Photomicrograph of a urine filtration membrane, 4× objective.
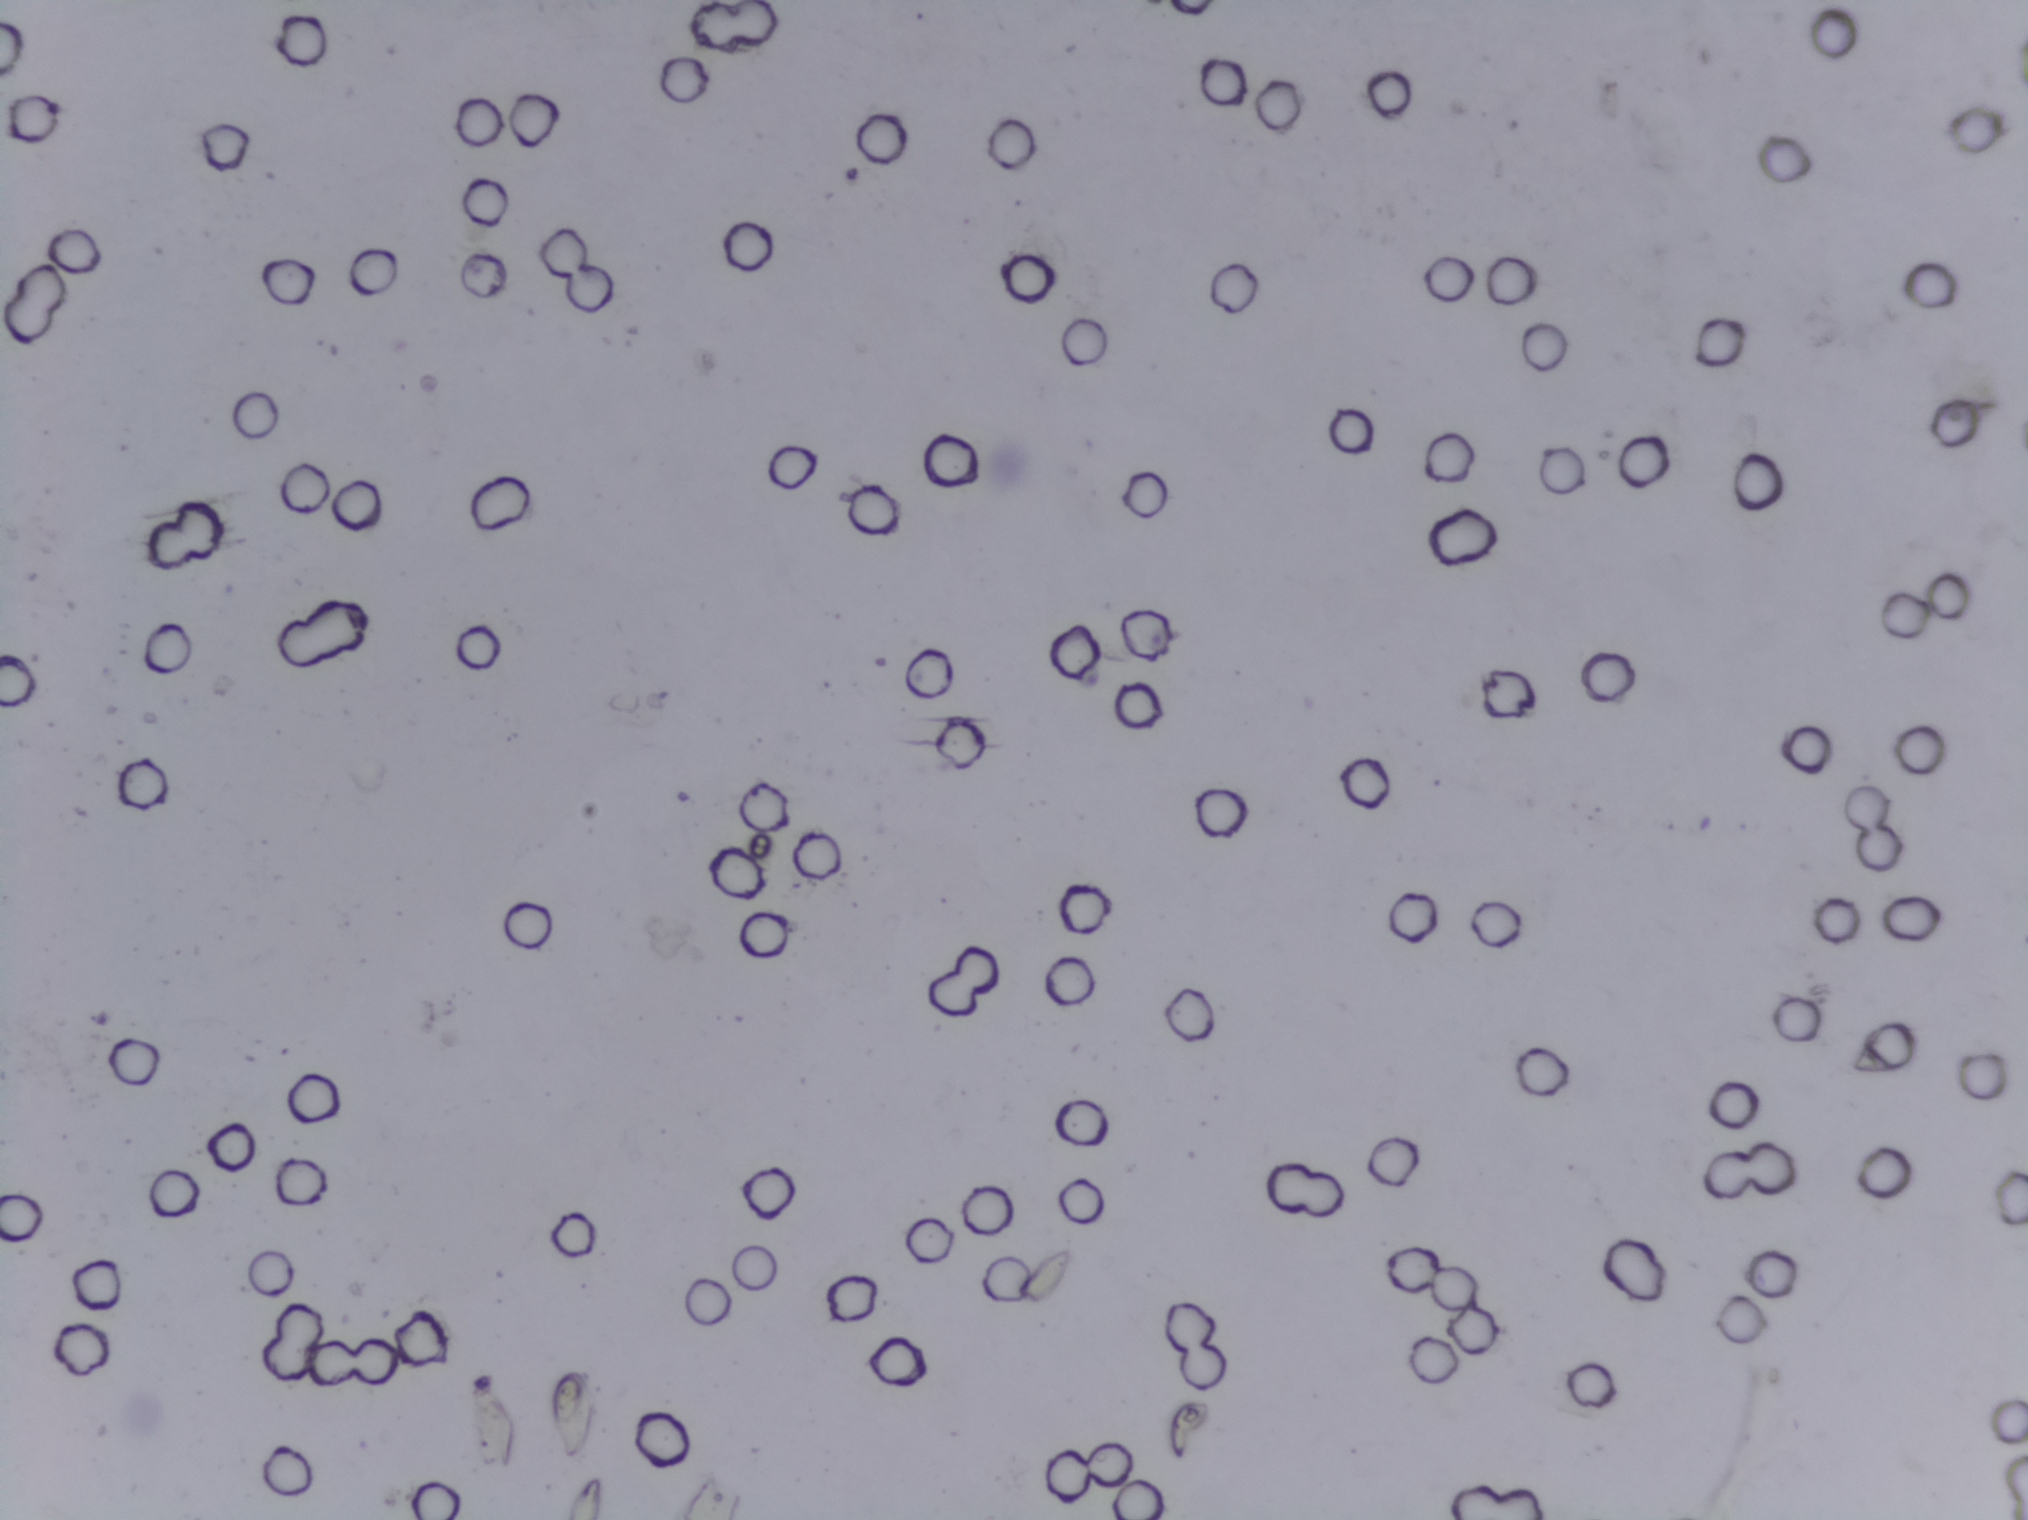
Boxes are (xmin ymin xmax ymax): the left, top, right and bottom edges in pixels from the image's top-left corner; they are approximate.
Schistosoma eggs: none outlined.